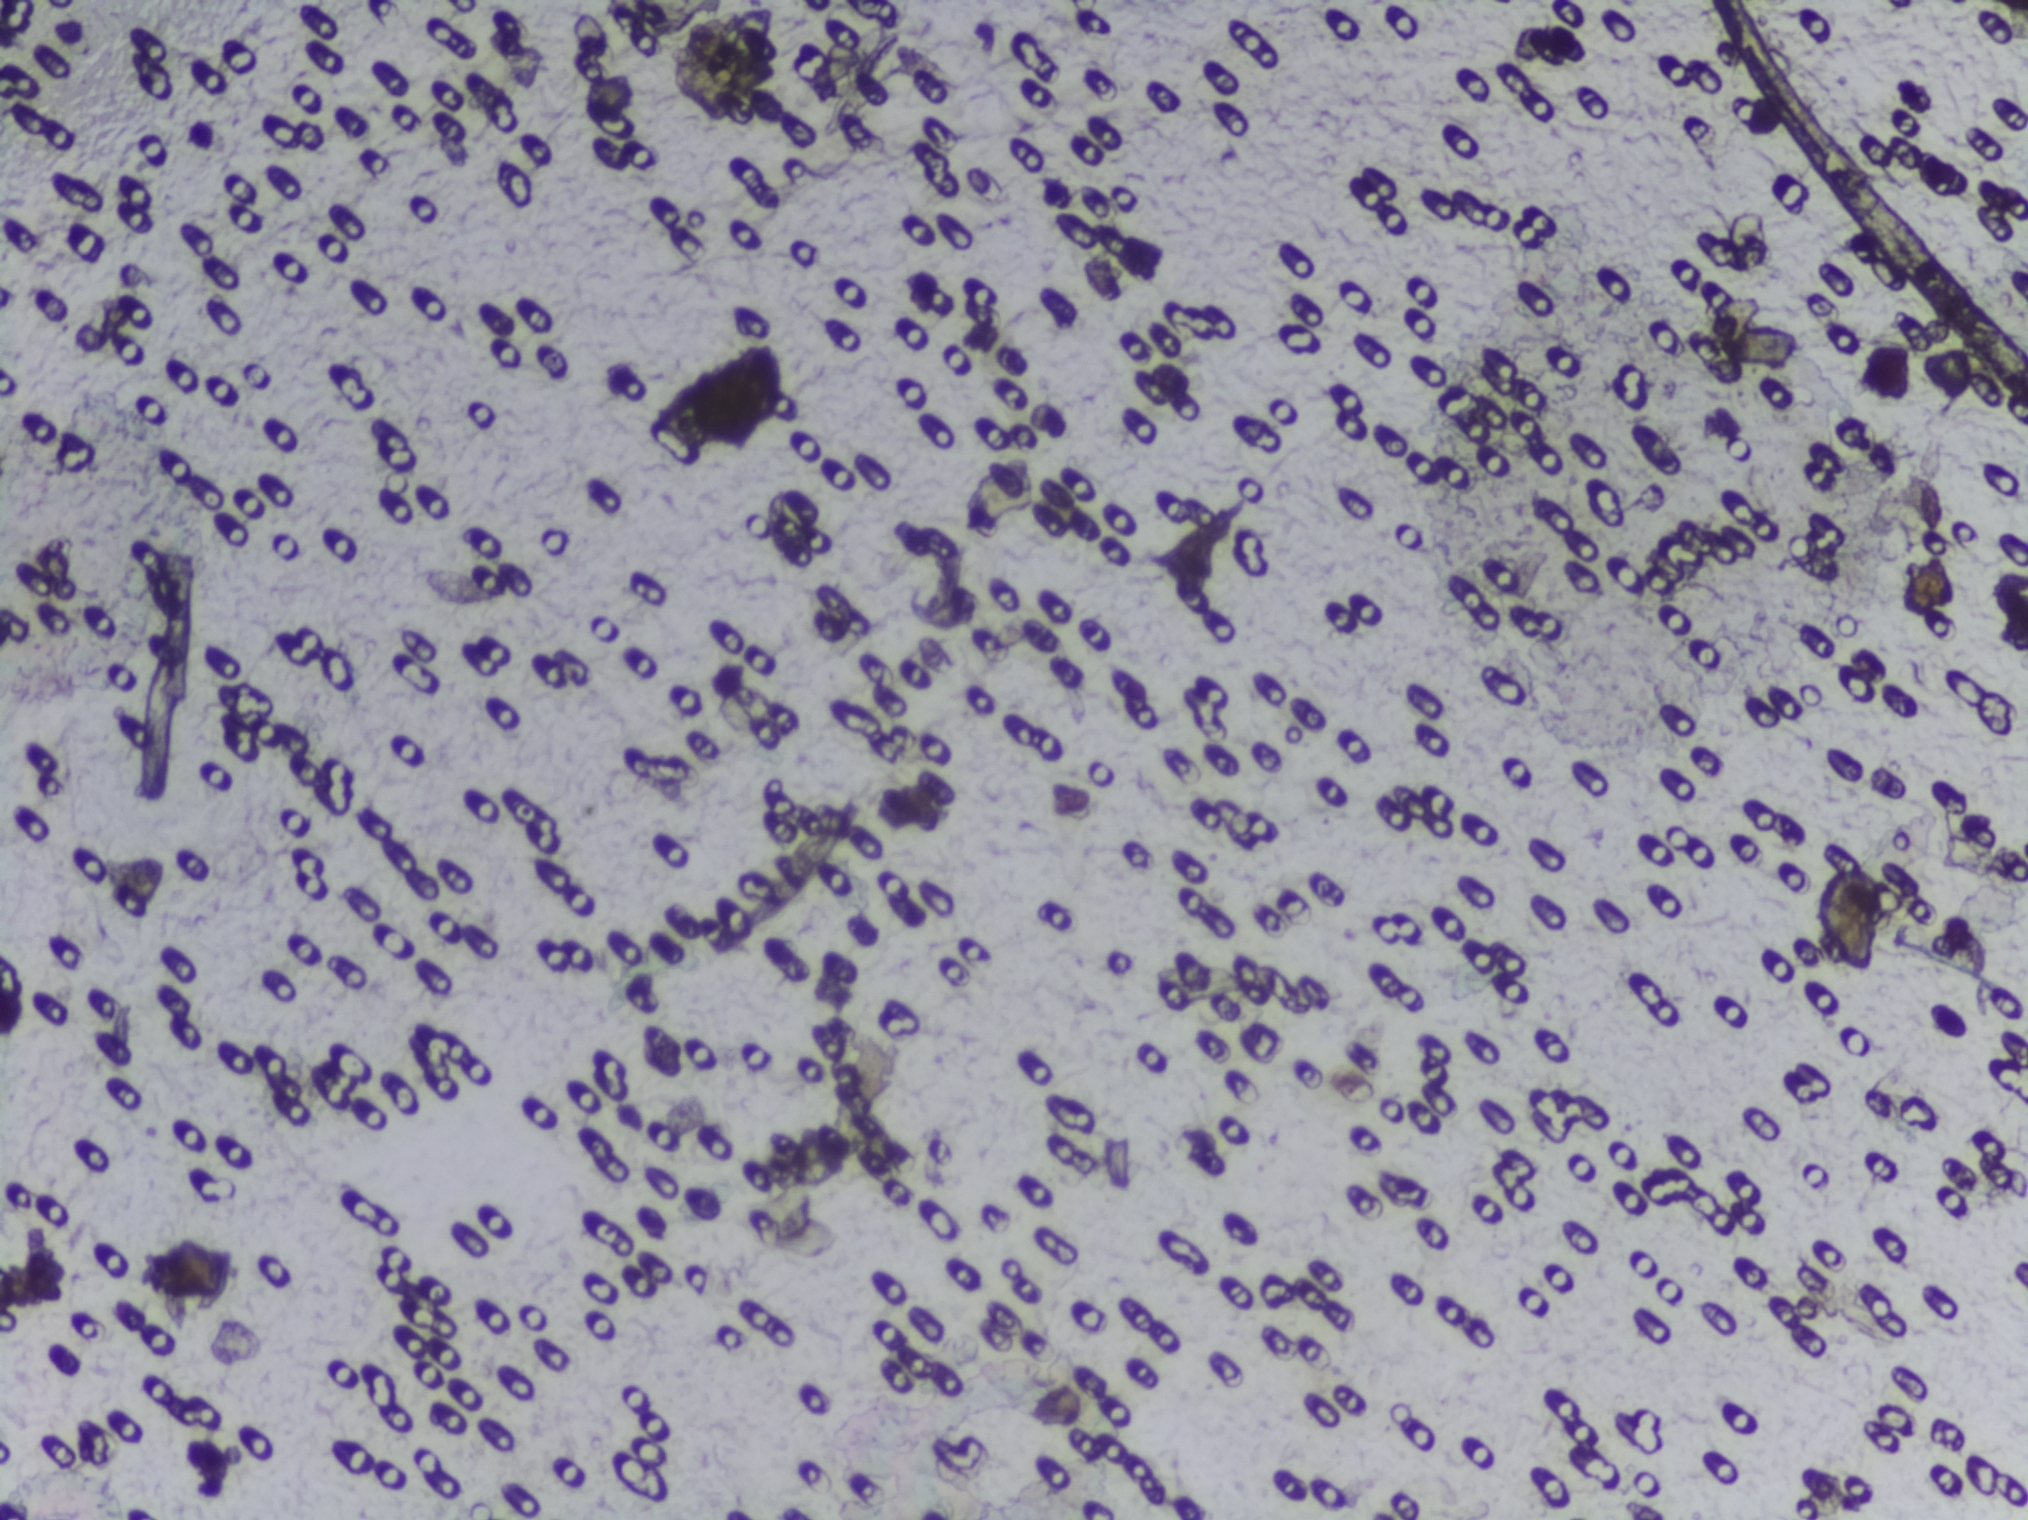
Photomicrograph of a urine filtration membrane, 4× objective.
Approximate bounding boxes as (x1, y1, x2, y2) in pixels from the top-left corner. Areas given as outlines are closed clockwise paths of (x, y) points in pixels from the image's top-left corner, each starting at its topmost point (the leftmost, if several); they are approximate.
The expert annotation marks no Schistosoma egg in this field of view.